One field of view of a urine filter membrane, 4× objective, 2028 × 1520 pixels.
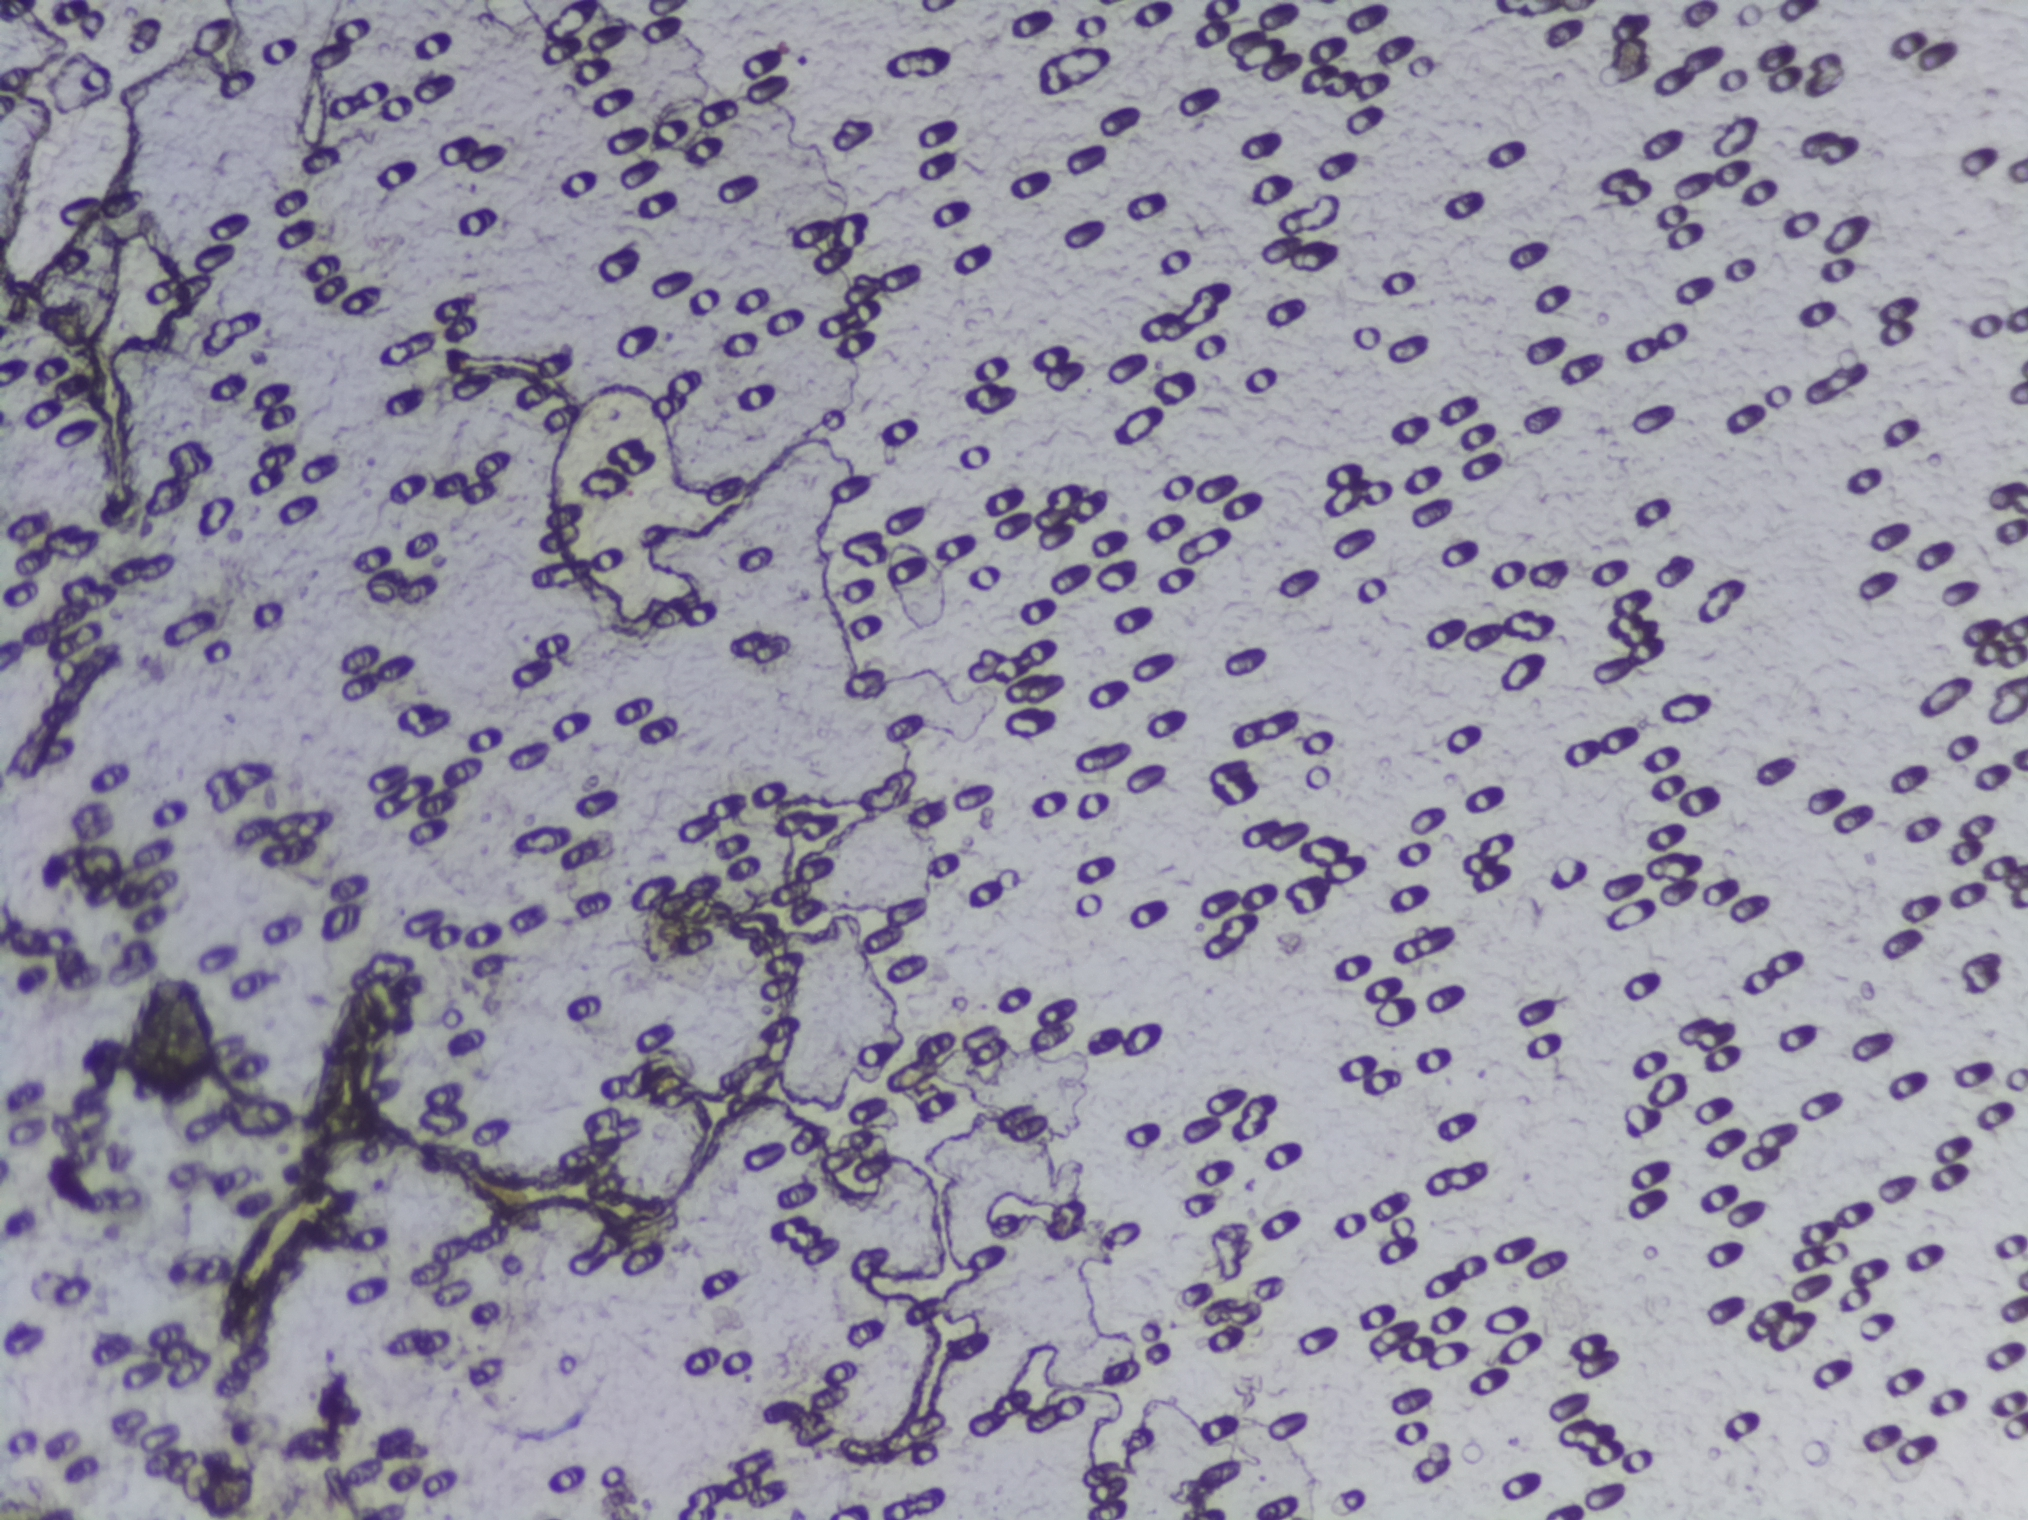
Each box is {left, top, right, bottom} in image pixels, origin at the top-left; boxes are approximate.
No Schistosoma egg is outlined in this image's expert annotation.